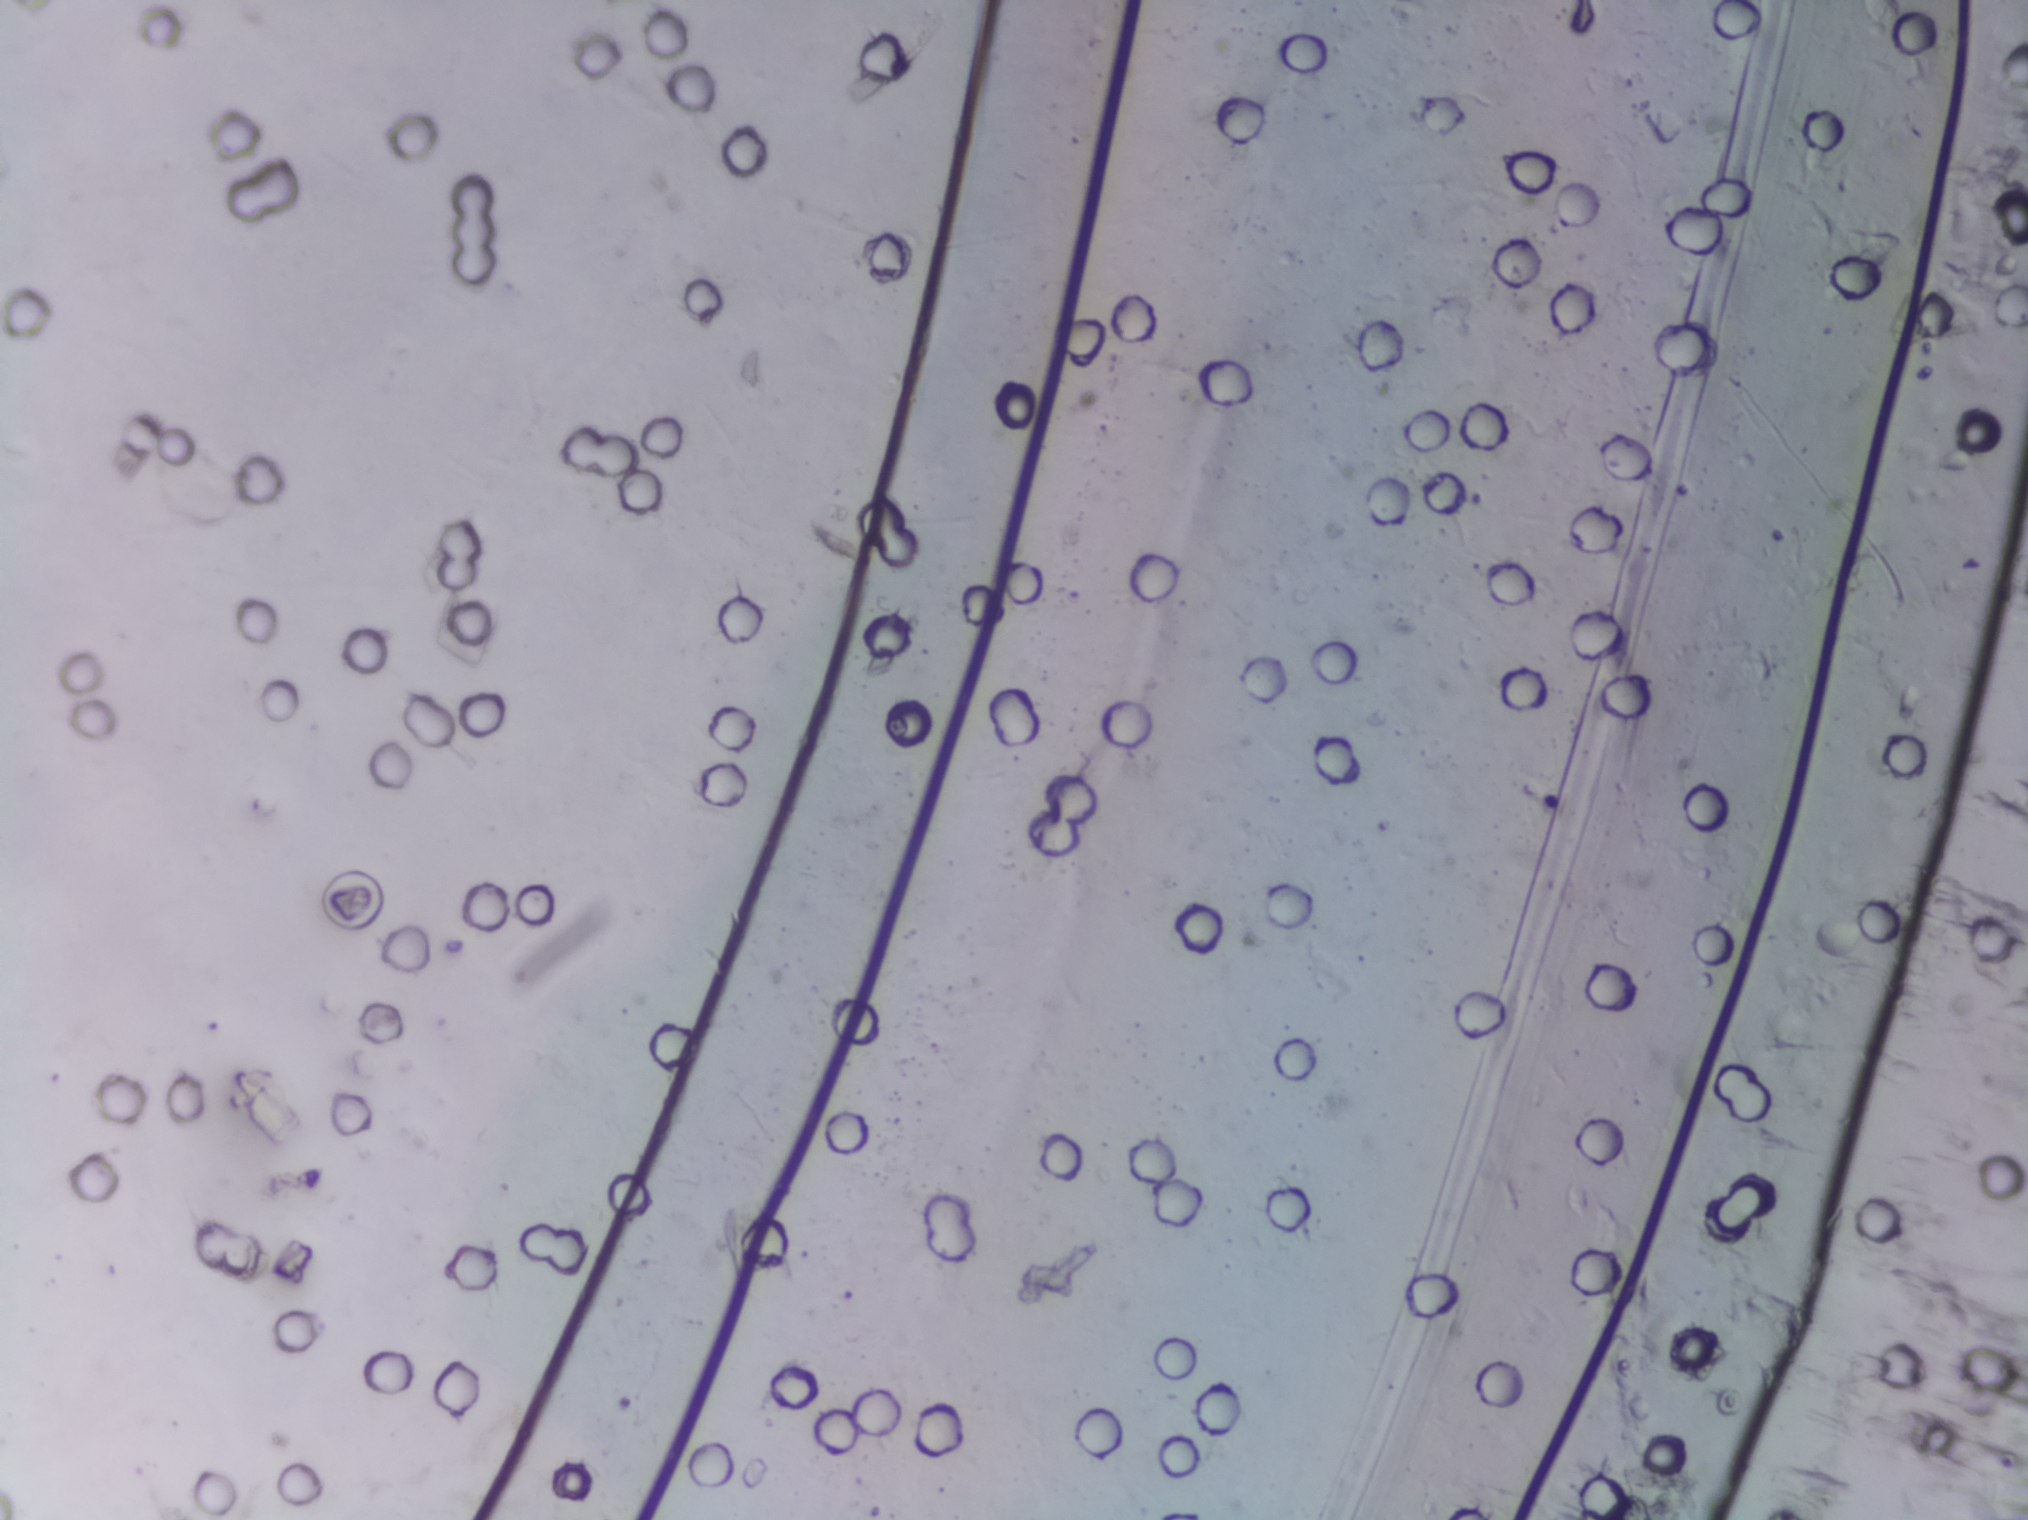
Photograph from an automated digital microscope: urine filter membrane, 4× objective. The image covers about 1.5 × 1.1 mm of the membrane.
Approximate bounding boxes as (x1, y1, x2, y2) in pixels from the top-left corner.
The expert annotation marks no Schistosoma egg in this field of view.